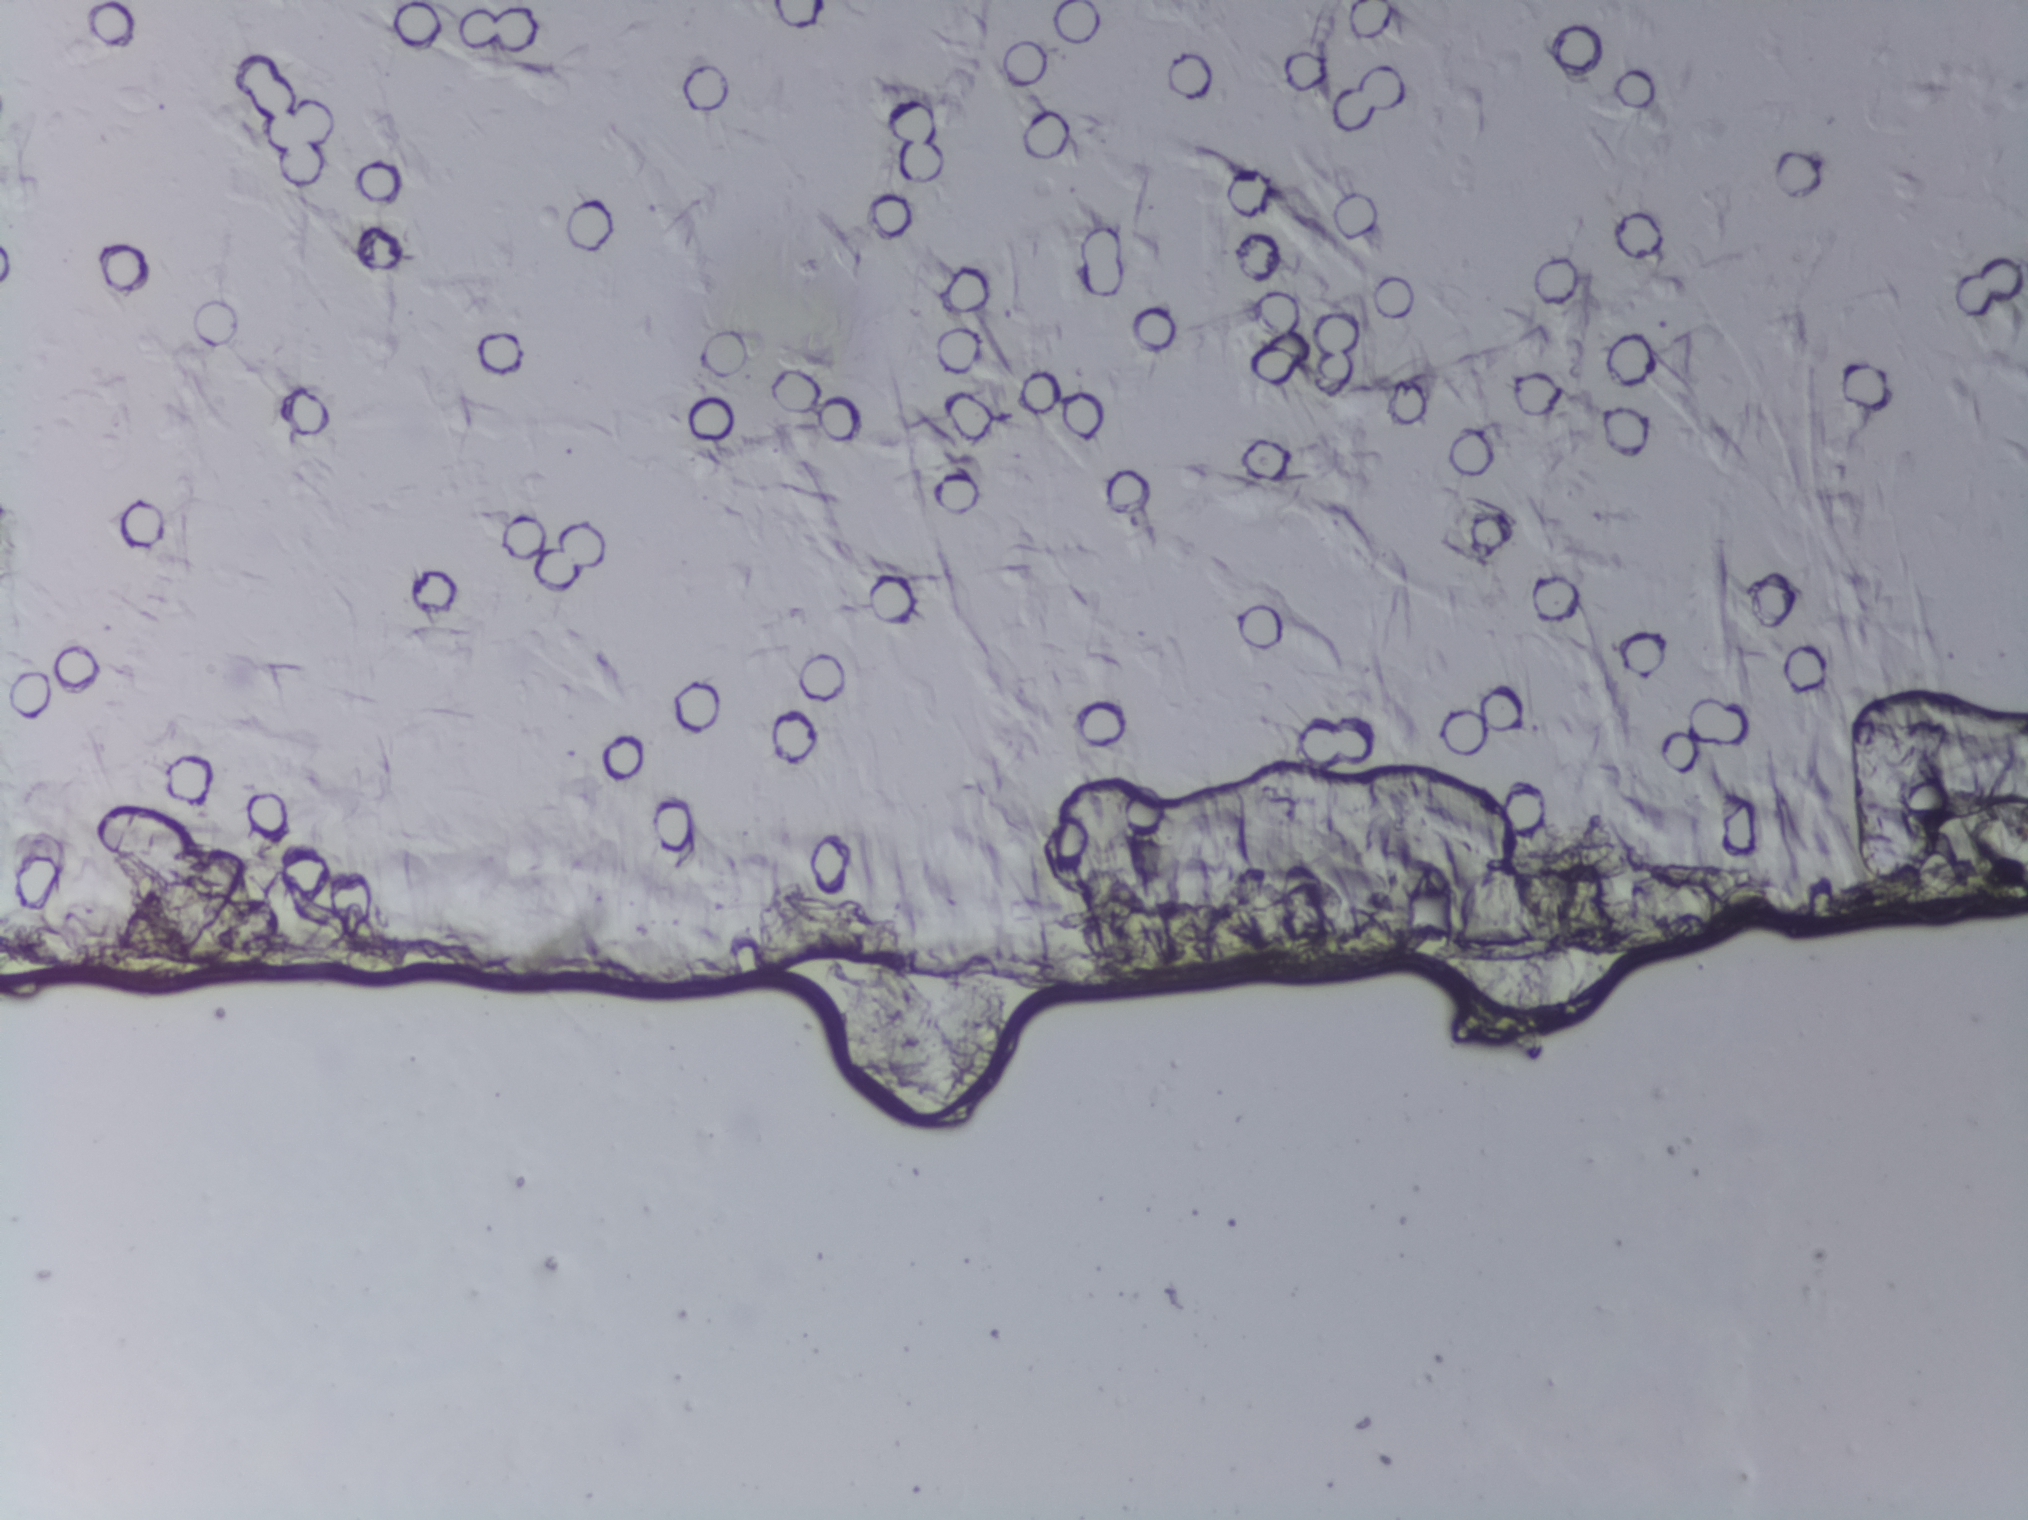
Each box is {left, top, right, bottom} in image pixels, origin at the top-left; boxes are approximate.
The expert annotation marks no Schistosoma egg in this field of view.
Urine filtration membrane under a 4× objective, photographed by an automated digital microscope. The field of view is about 1.5 mm × 1.1 mm.